Photomicrograph of a urine filtration membrane, 4× objective. The field of view is about 1.5 mm × 1.1 mm.
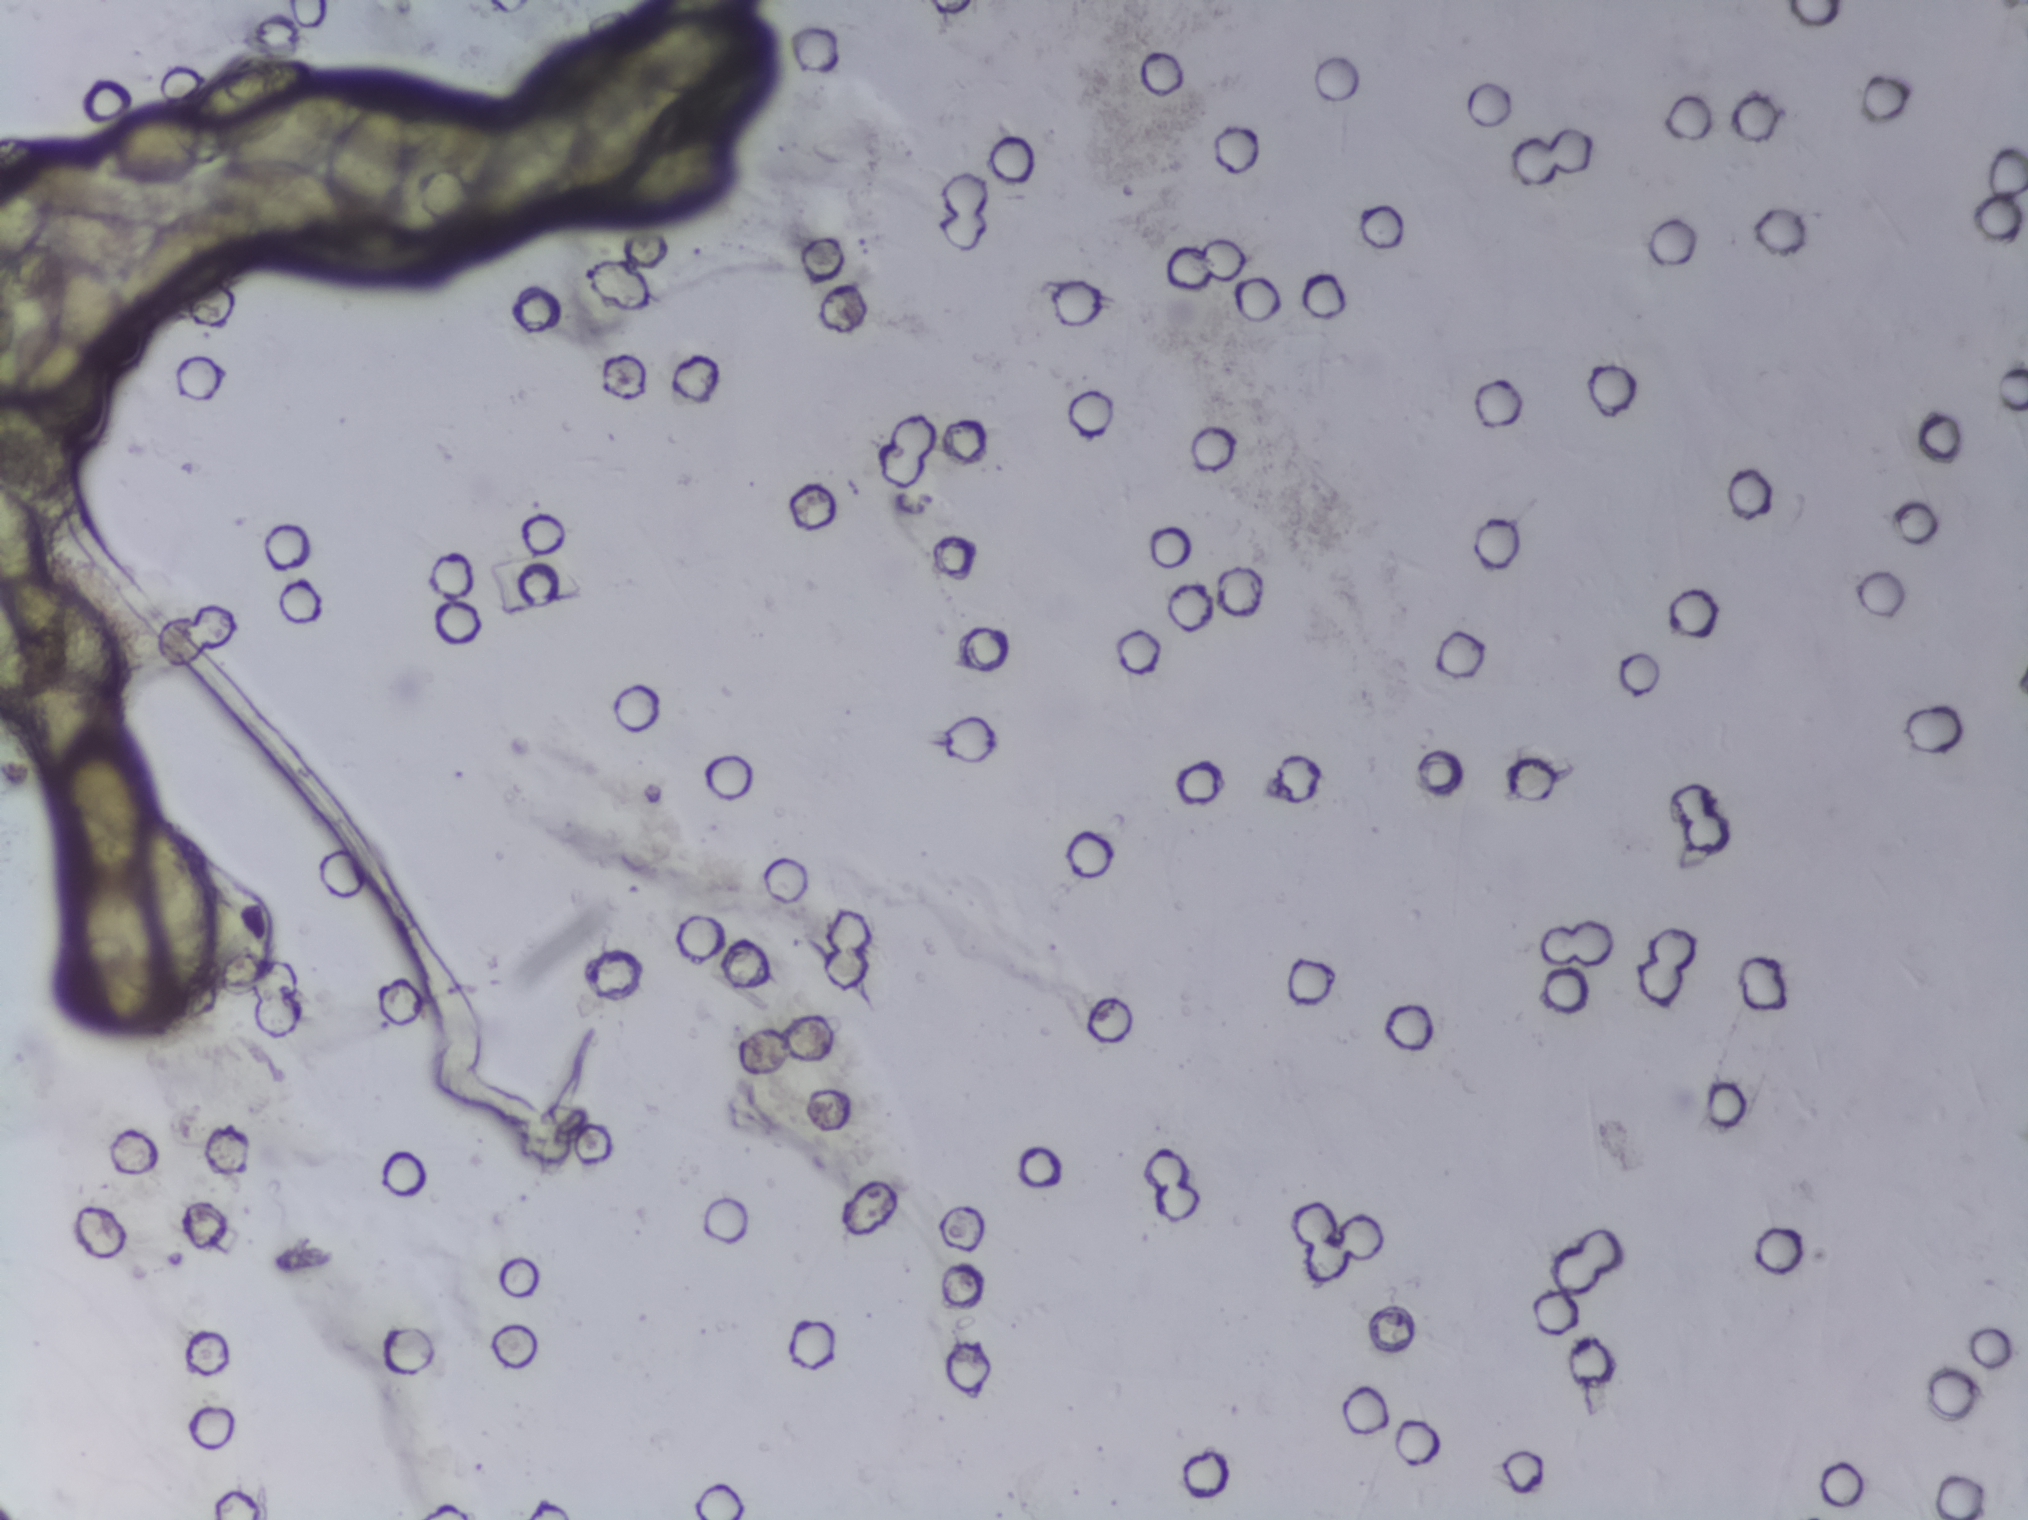
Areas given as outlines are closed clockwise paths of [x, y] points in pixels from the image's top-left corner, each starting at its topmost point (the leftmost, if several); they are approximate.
The expert annotation outlines Schistosoma eggs in one area: outline [708, 9], [772, 15], [781, 25], [775, 47], [783, 52], [775, 95], [741, 125], [748, 166], [711, 203], [640, 221], [592, 221], [579, 211], [590, 177], [559, 184], [533, 208], [468, 233], [451, 233], [436, 221], [420, 230], [387, 230], [376, 218], [355, 230], [262, 235], [242, 262], [205, 287], [135, 310], [145, 354], [98, 363], [104, 406], [92, 433], [71, 434], [51, 425], [76, 470], [73, 507], [58, 519], [42, 520], [53, 575], [102, 603], [128, 653], [125, 690], [103, 696], [98, 720], [116, 727], [140, 753], [151, 808], [168, 812], [194, 839], [210, 896], [208, 994], [187, 997], [161, 966], [160, 1015], [132, 1028], [97, 990], [79, 941], [84, 869], [64, 815], [64, 769], [43, 762], [29, 714], [17, 727], [0, 711], [0, 390], [25, 397], [9, 370], [9, 336], [50, 327], [17, 287], [13, 262], [0, 265], [0, 142], [30, 135], [47, 202], [162, 224], [190, 209], [181, 192], [184, 177], [131, 180], [110, 160], [108, 127], [126, 108], [186, 102], [244, 63], [305, 56], [313, 67], [308, 91], [346, 89], [365, 104], [395, 100], [407, 145], [461, 118], [488, 113], [497, 124], [623, 78], [609, 74], [603, 60], [626, 36], [664, 18] (a cluster of eggs; reaching the left edge of the frame). Eggs that touch can end up inside the same outlined area.